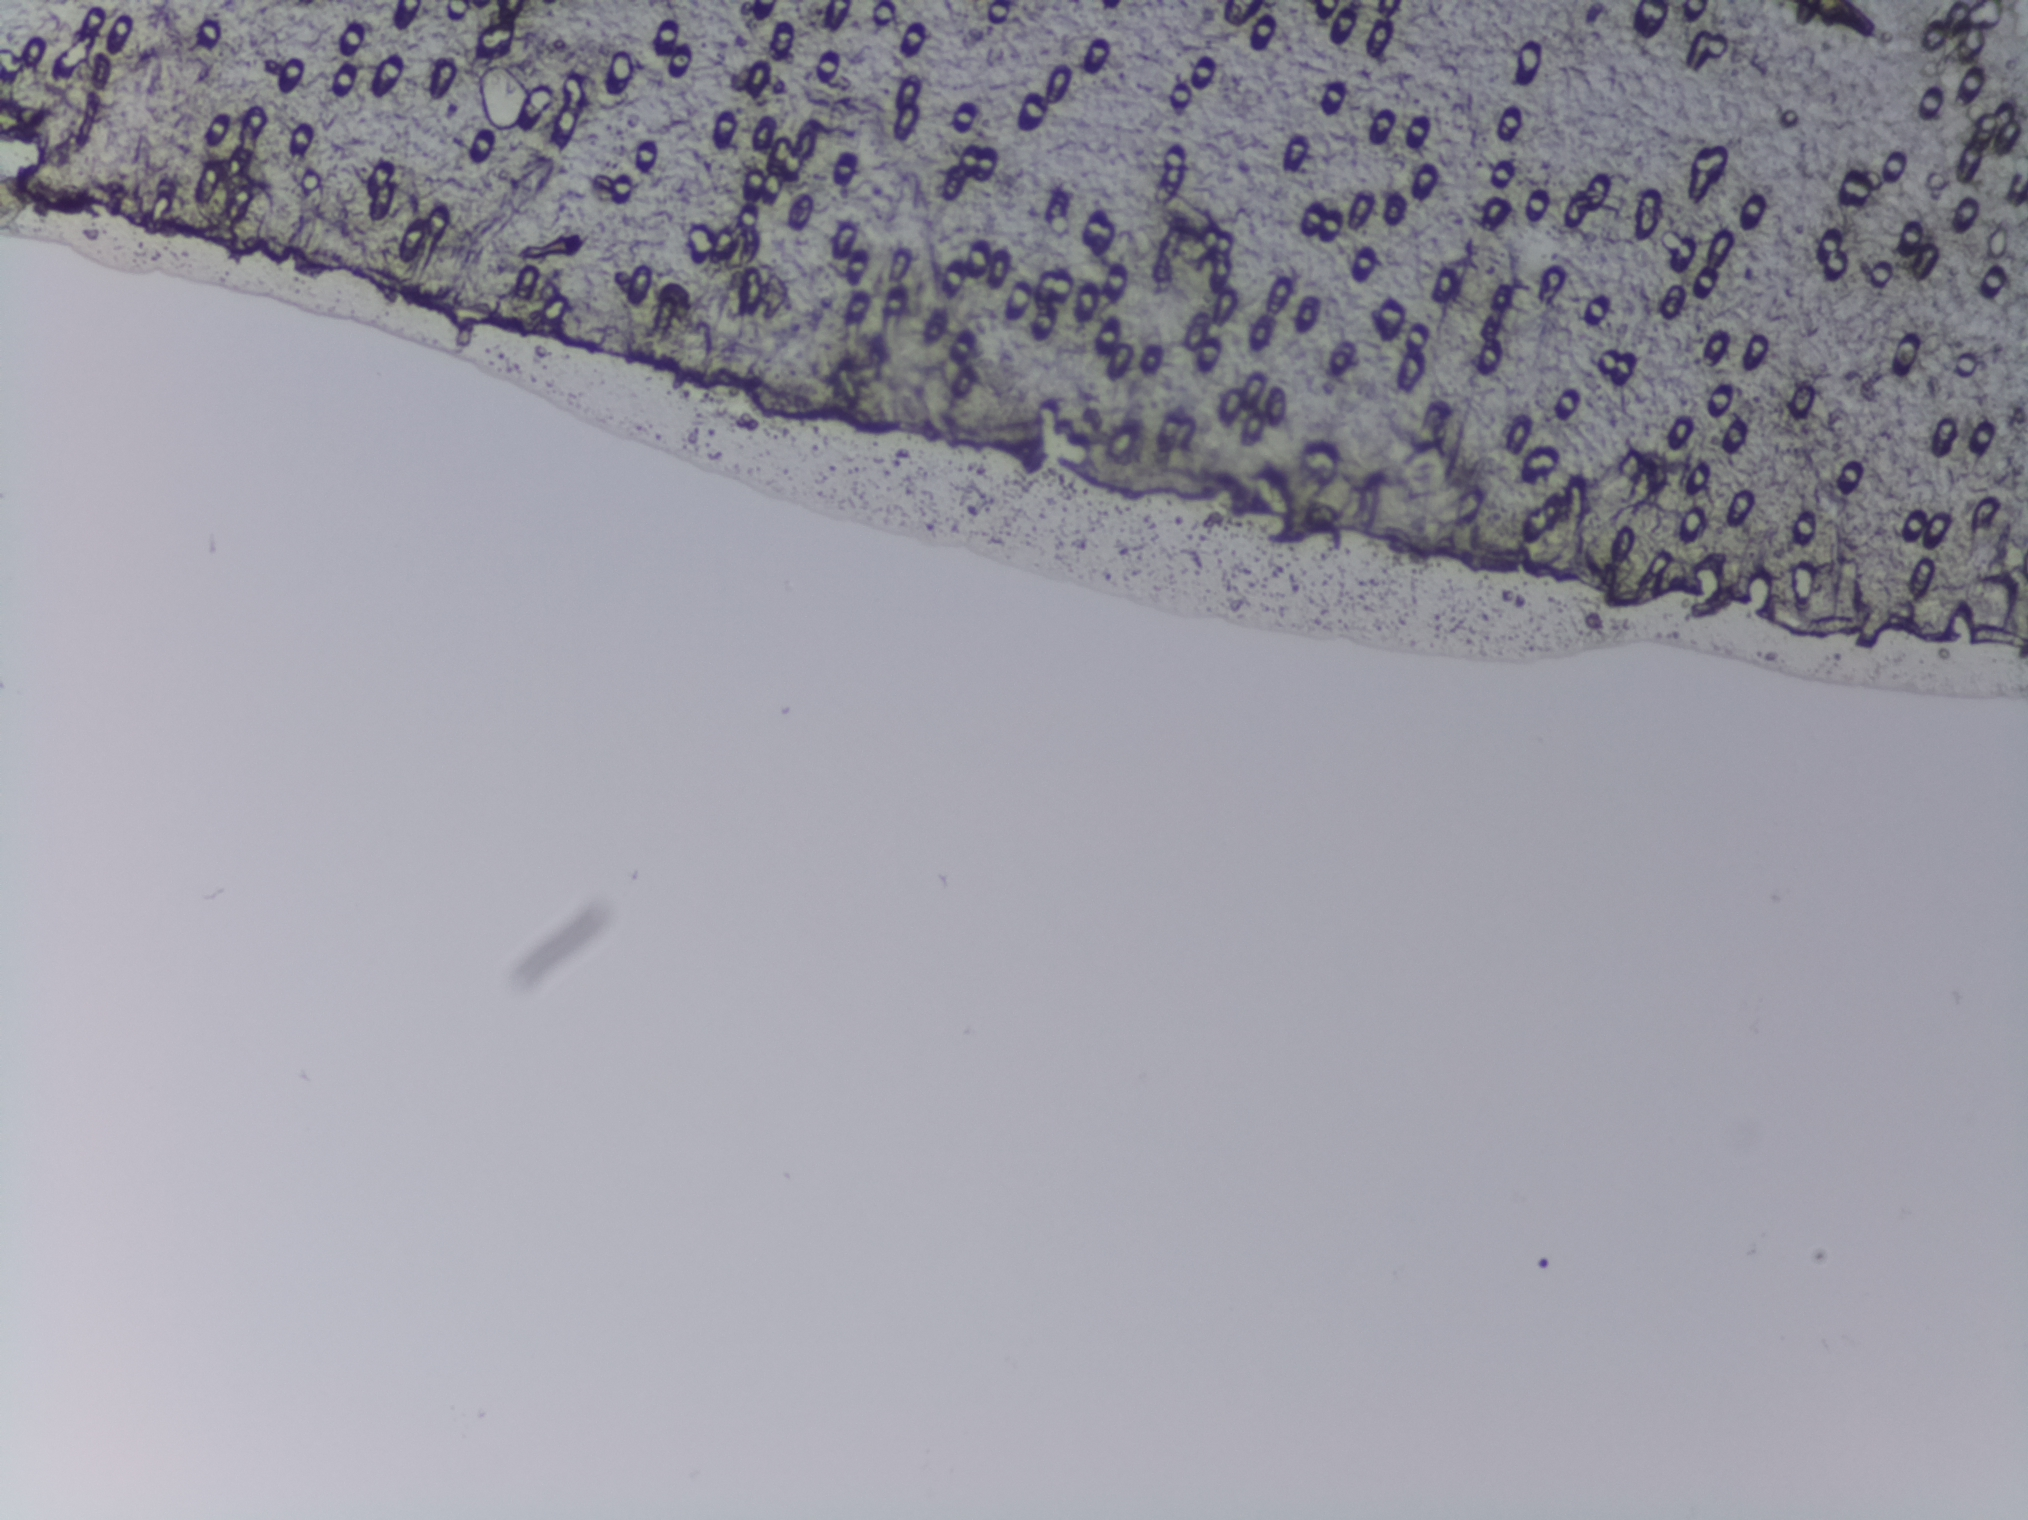
Urine filtration membrane under a 4× objective, photographed by an automated digital microscope.
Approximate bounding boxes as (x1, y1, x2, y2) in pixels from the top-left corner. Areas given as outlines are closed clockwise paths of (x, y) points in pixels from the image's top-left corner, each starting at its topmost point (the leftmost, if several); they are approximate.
The expert annotation outlines no Schistosoma egg in this image.